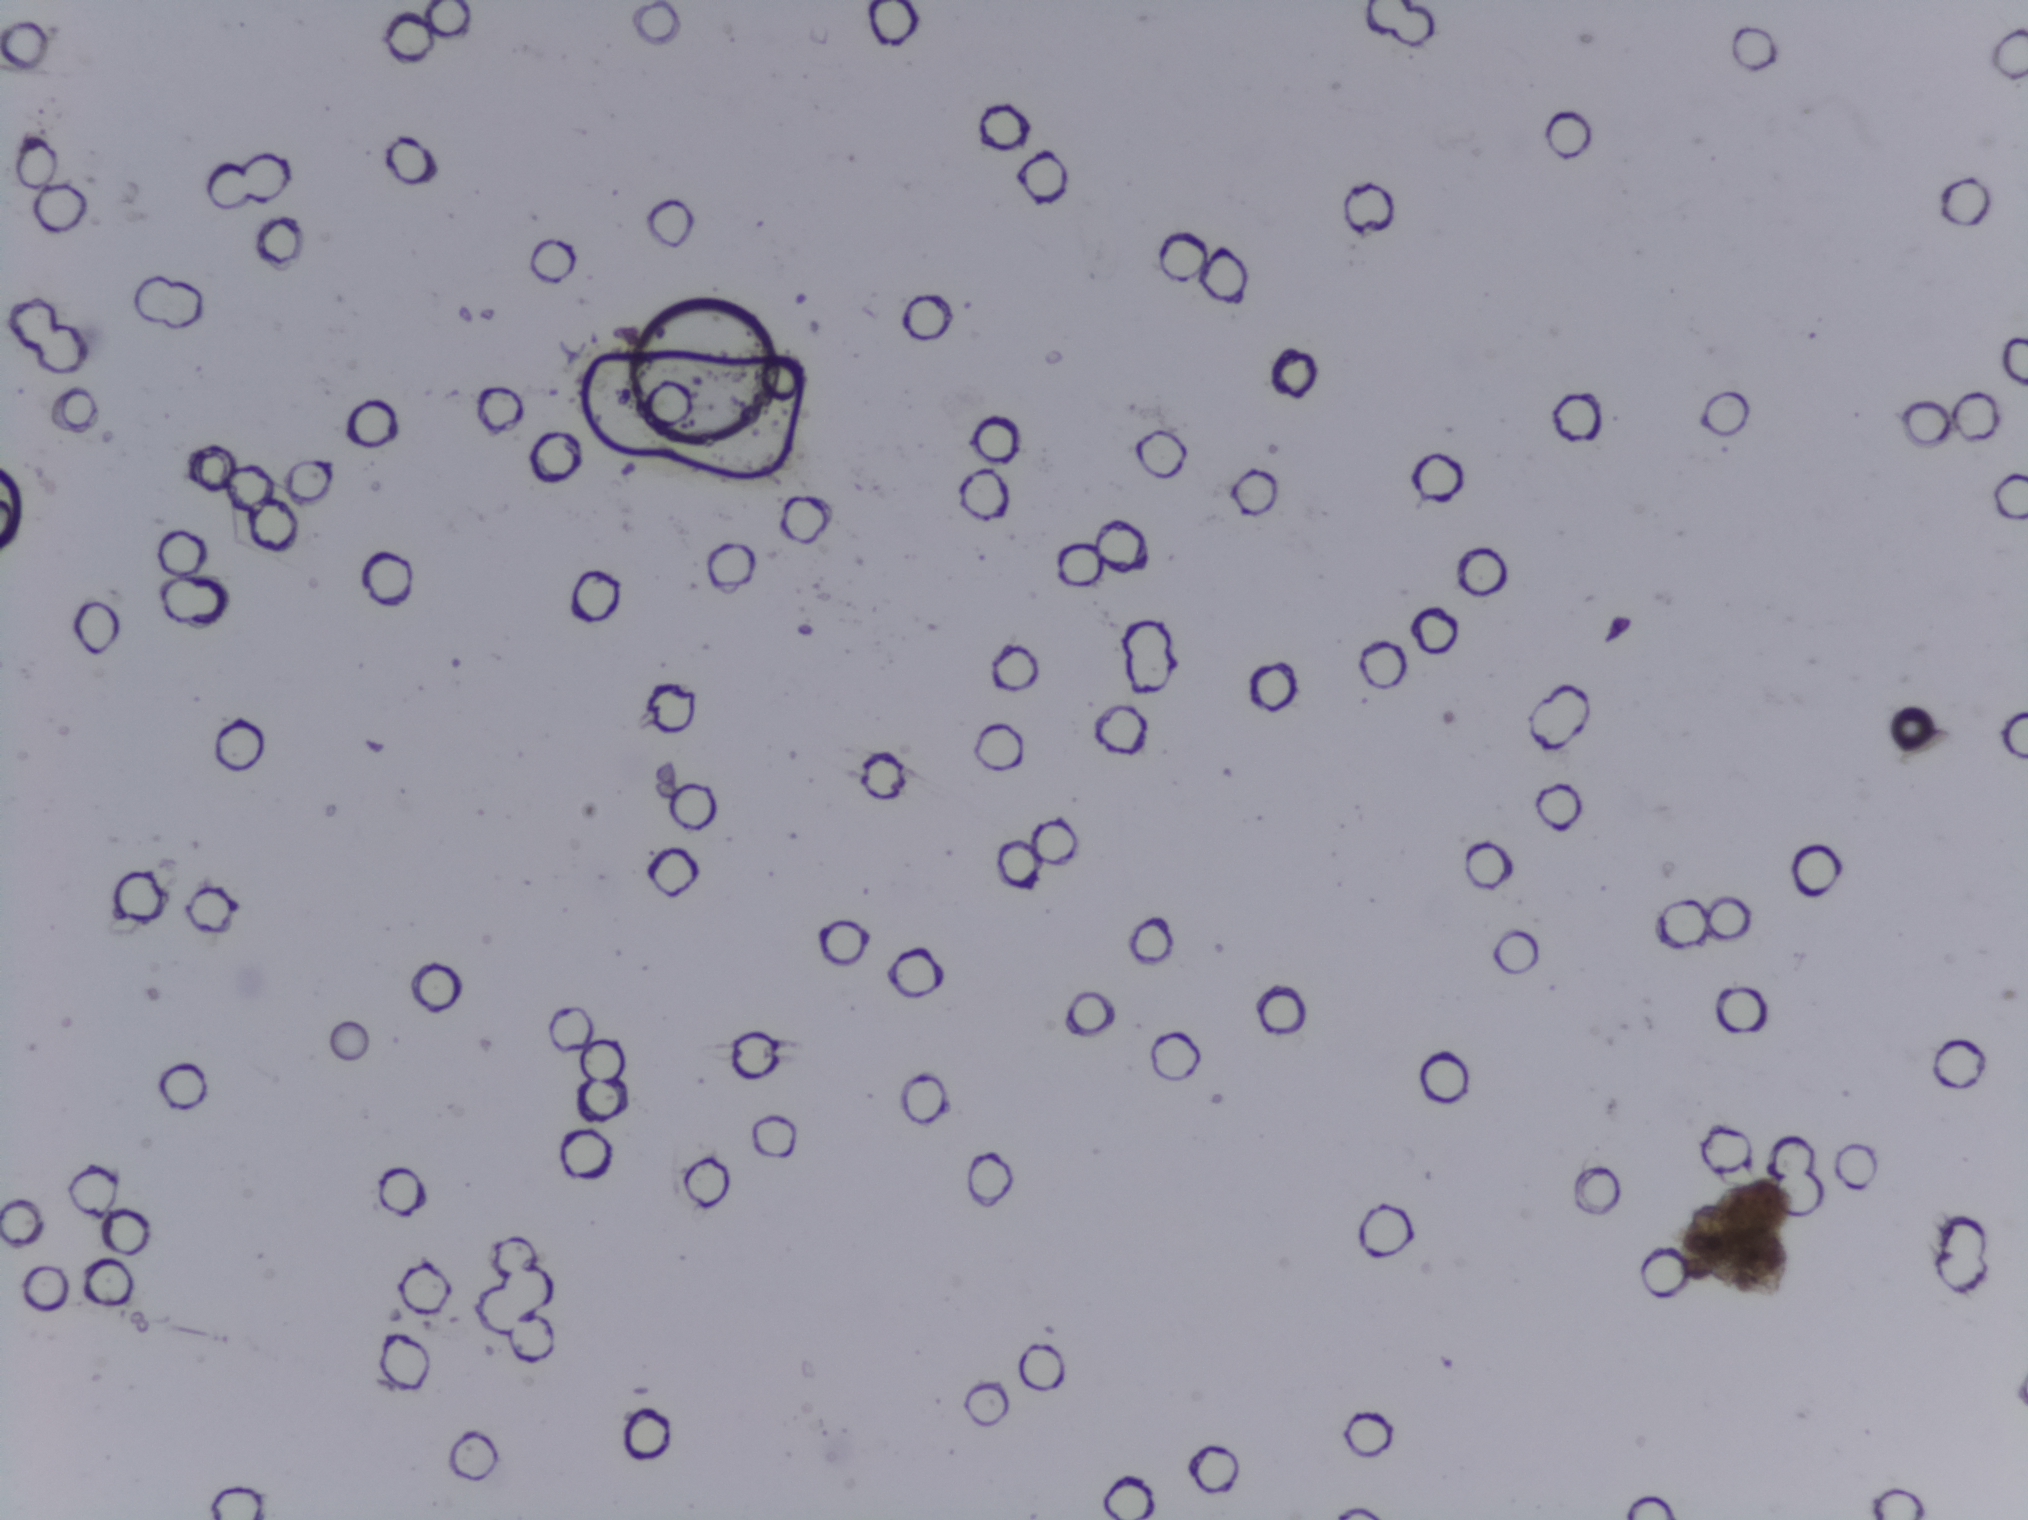
One field of view of a urine filter membrane, 4× objective, 2028 × 1520 pixels.
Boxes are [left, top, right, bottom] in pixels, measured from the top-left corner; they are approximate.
No area of this image was outlined as a Schistosoma egg.